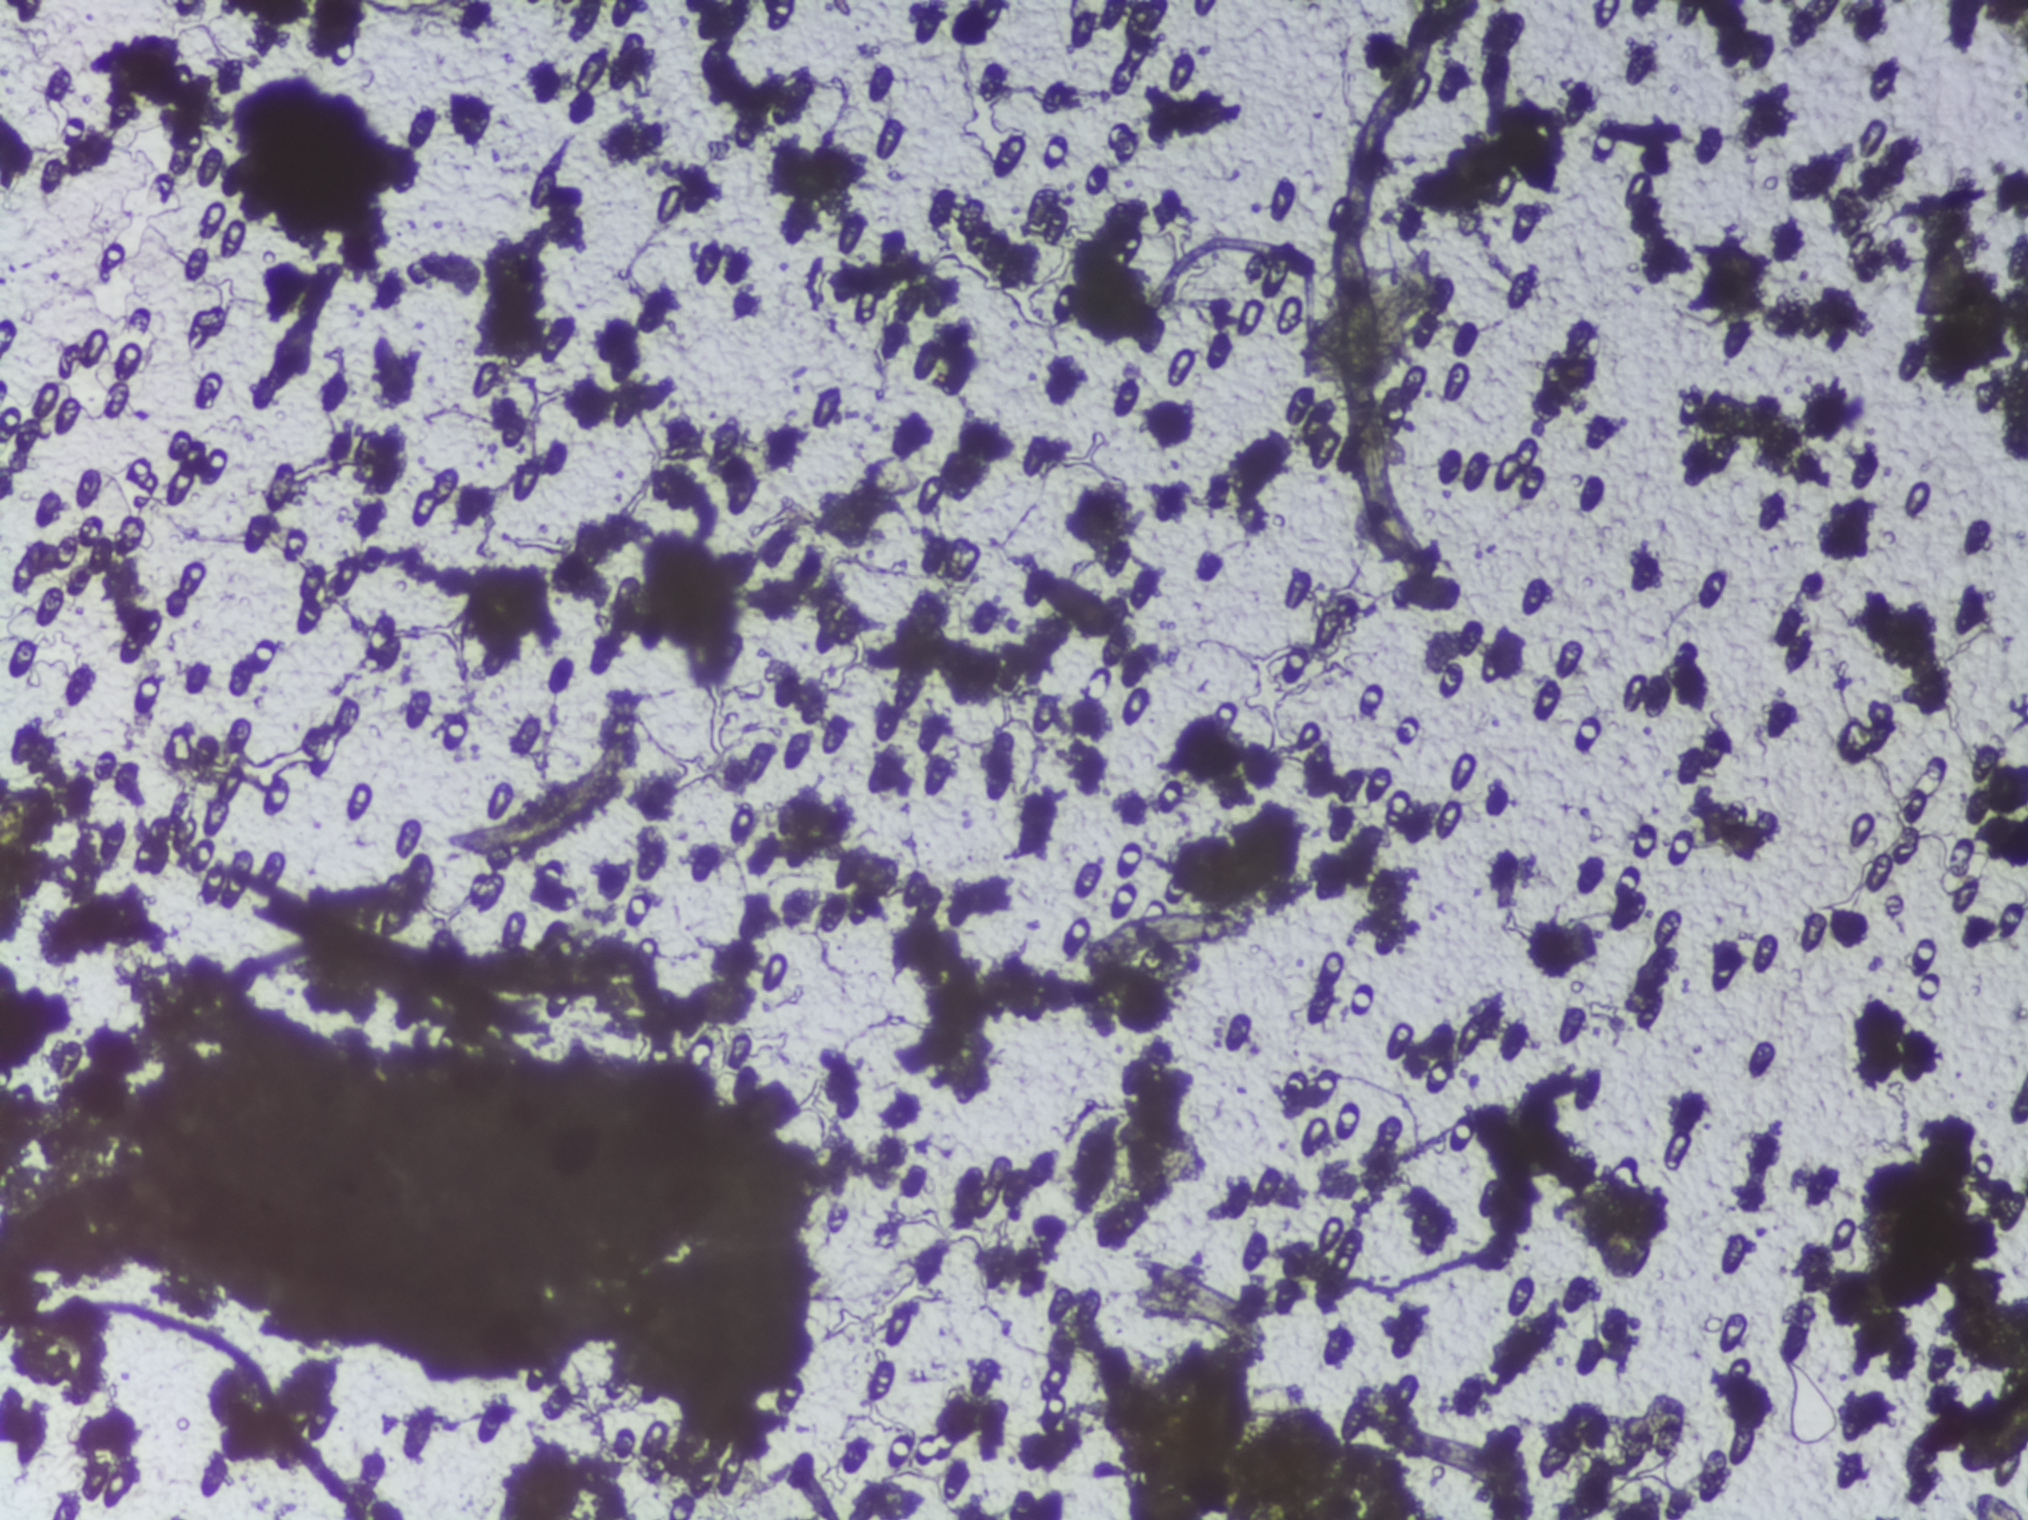
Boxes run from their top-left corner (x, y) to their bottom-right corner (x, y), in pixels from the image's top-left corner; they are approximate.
Three areas of this image are outlined as Schistosoma eggs, from left to right: (1549, 1161) to (1675, 1283); (1936, 1299) to (2027, 1368) (reaching the right edge of the frame); (1957, 1382) to (2027, 1472) (reaching the right edge of the frame). Eggs that touch can end up inside the same outlined area.
Photomicrograph of a urine filtration membrane, 4× objective.